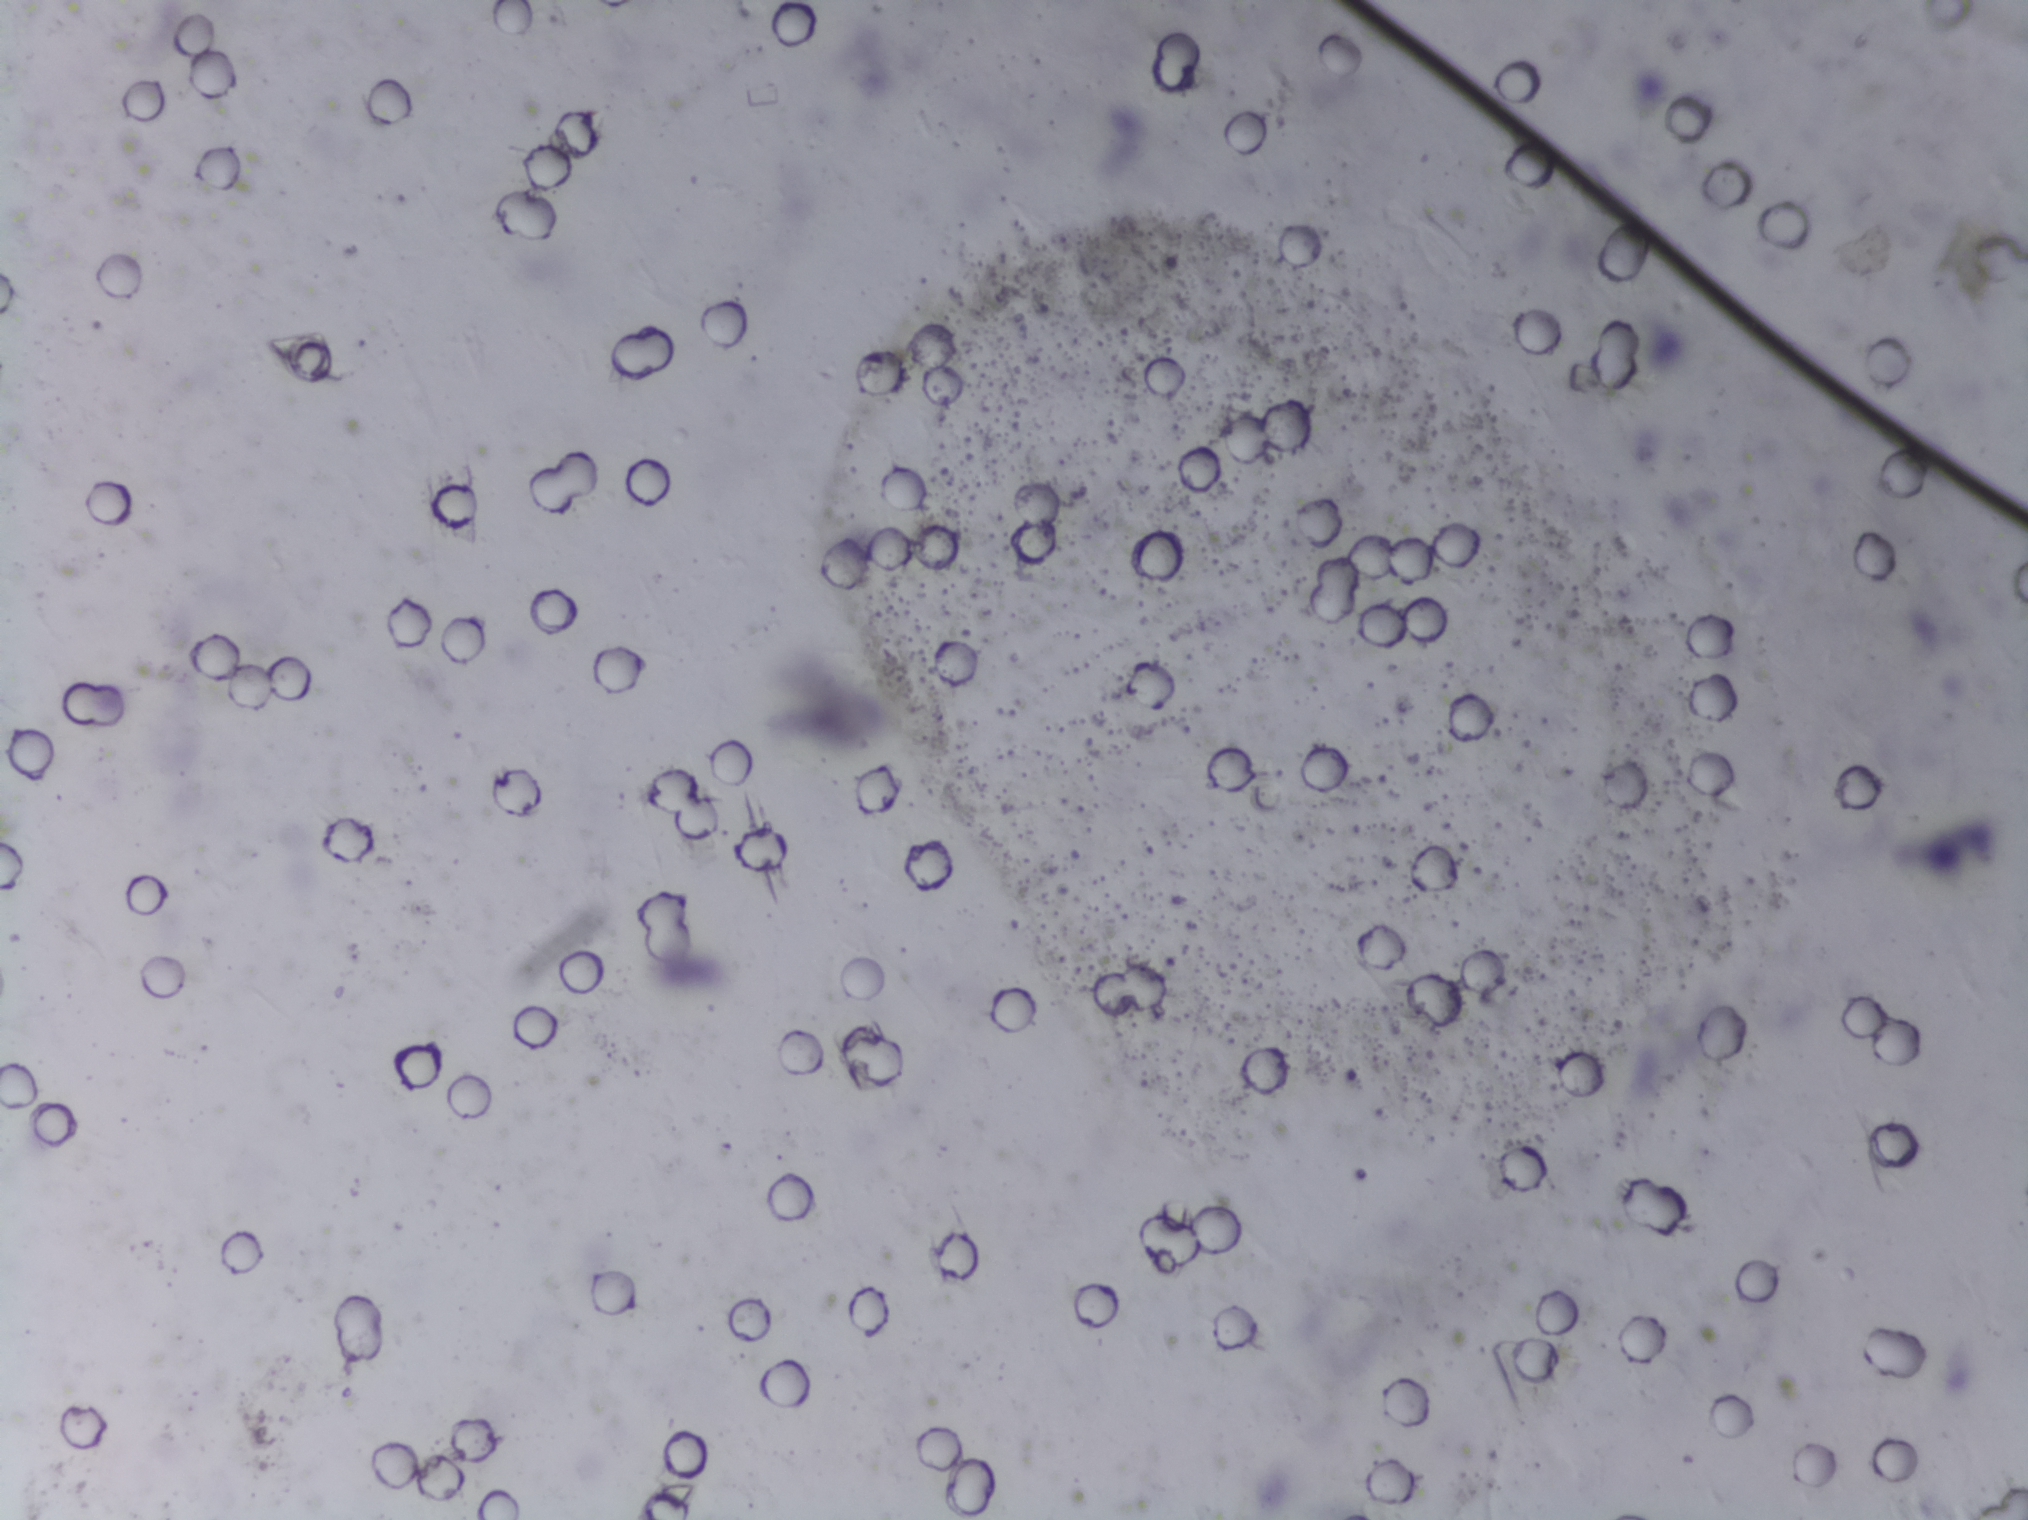
One field of view of a urine filter membrane, 4× objective, 2028 × 1520 pixels.
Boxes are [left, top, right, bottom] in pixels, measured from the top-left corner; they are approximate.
The expert annotation marks no Schistosoma egg in this field of view.